One field of view of a urine filter membrane, 4× objective, 2028 × 1520 pixels. Field of view: about 1.5 mm wide and 1.1 mm high.
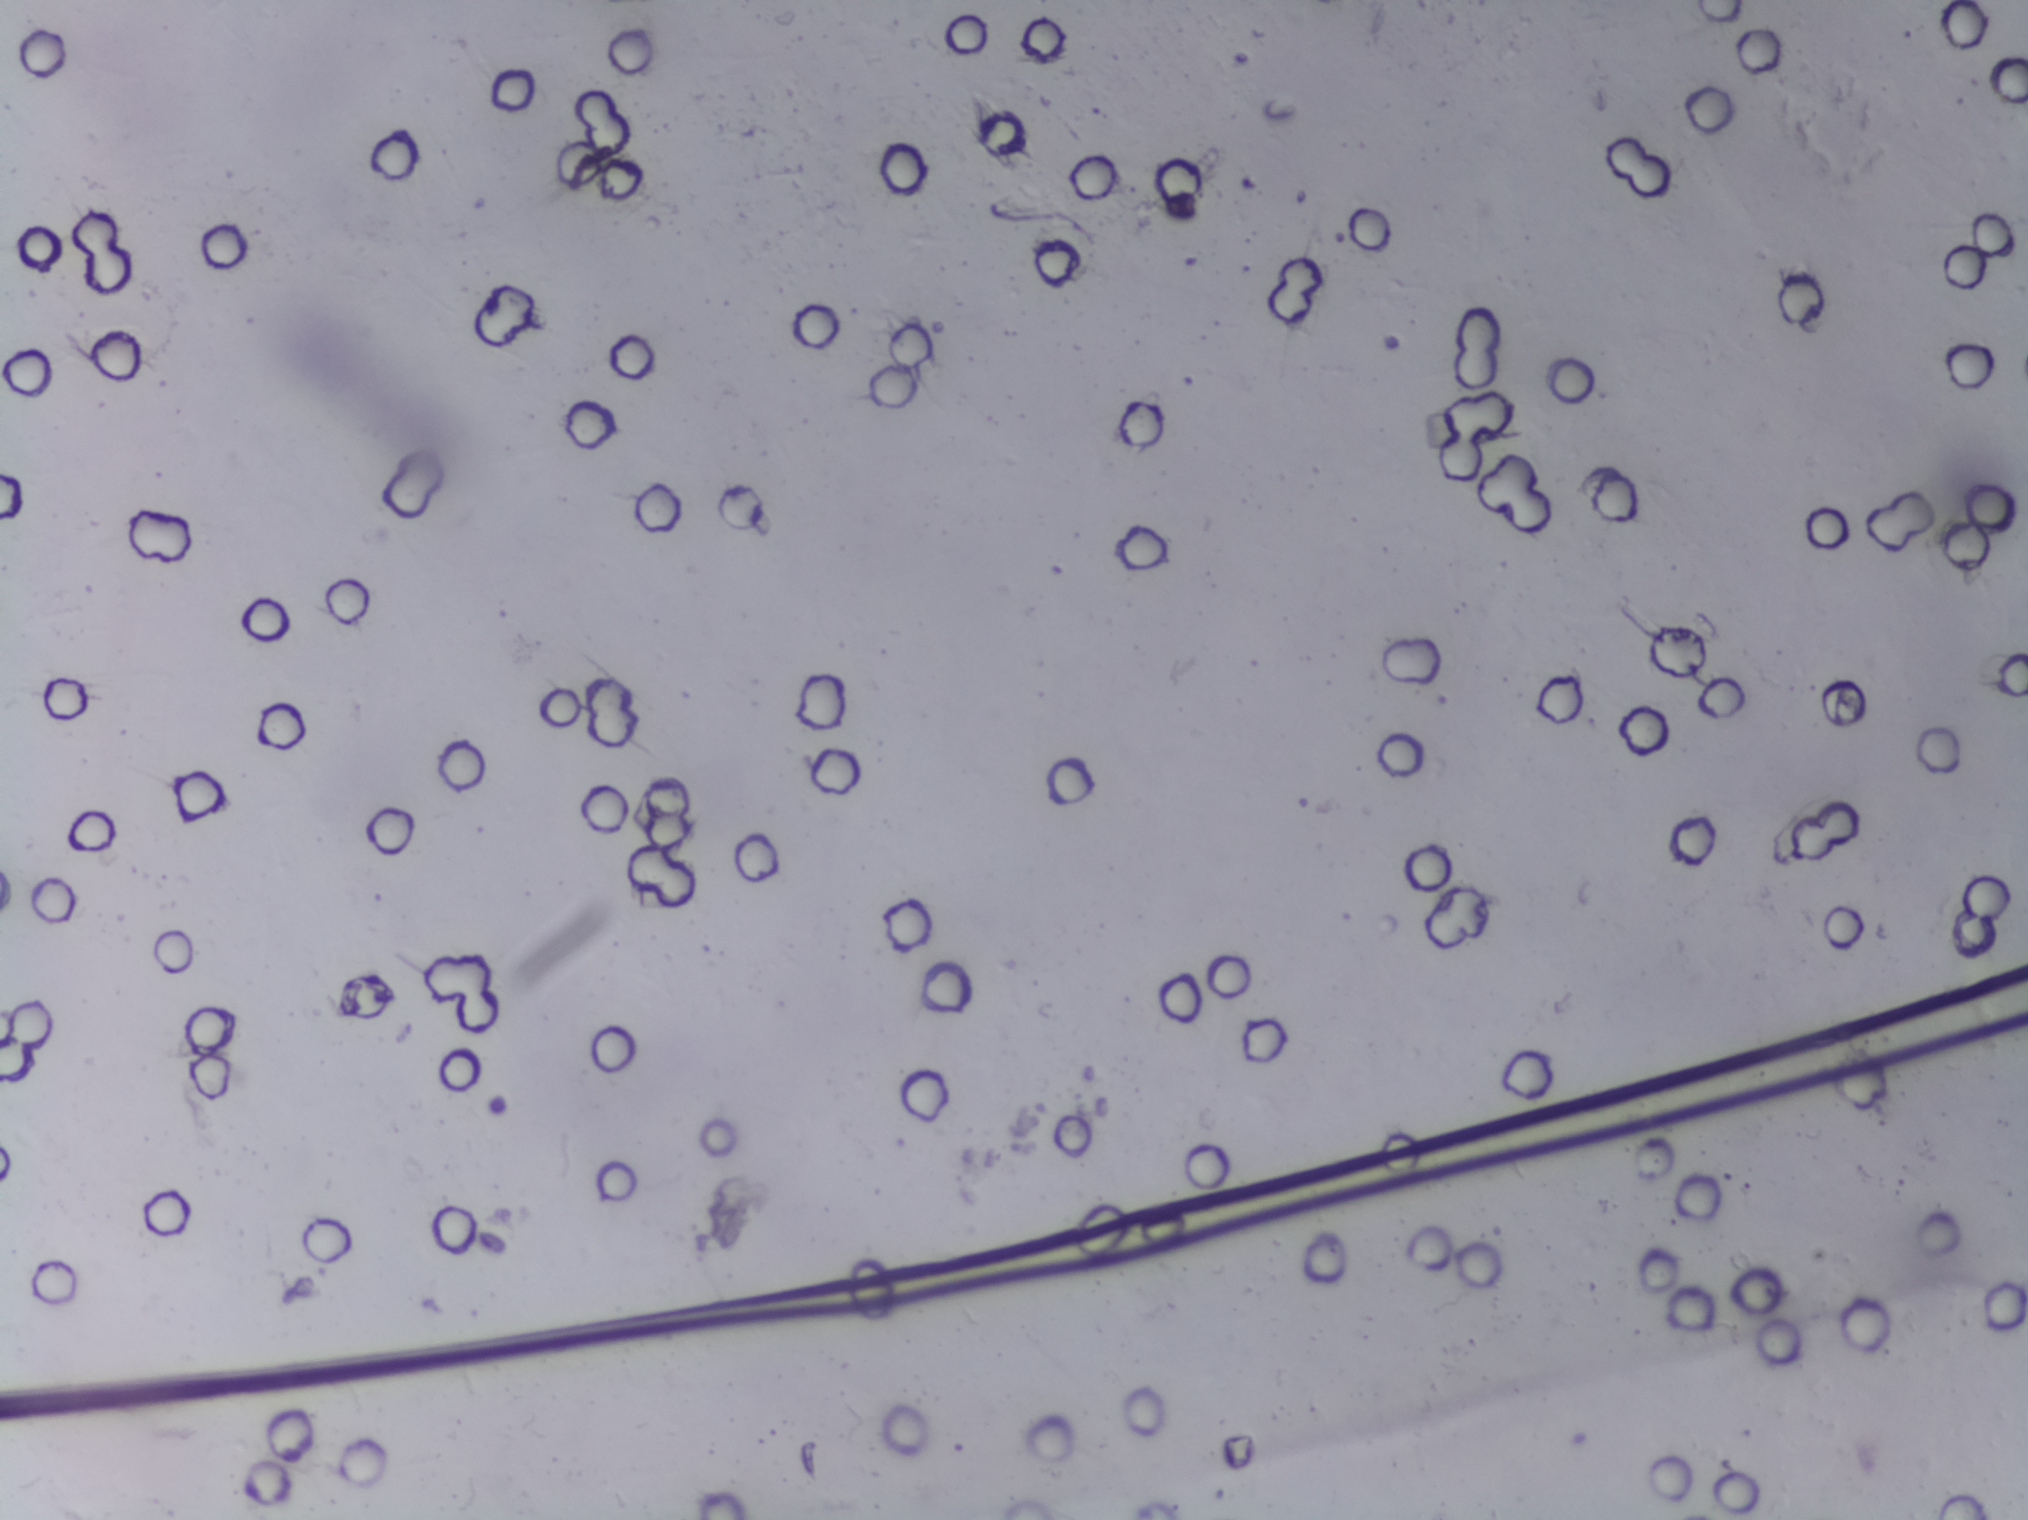
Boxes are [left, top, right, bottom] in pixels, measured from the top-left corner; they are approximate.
No Schistosoma egg is outlined in this image's expert annotation.